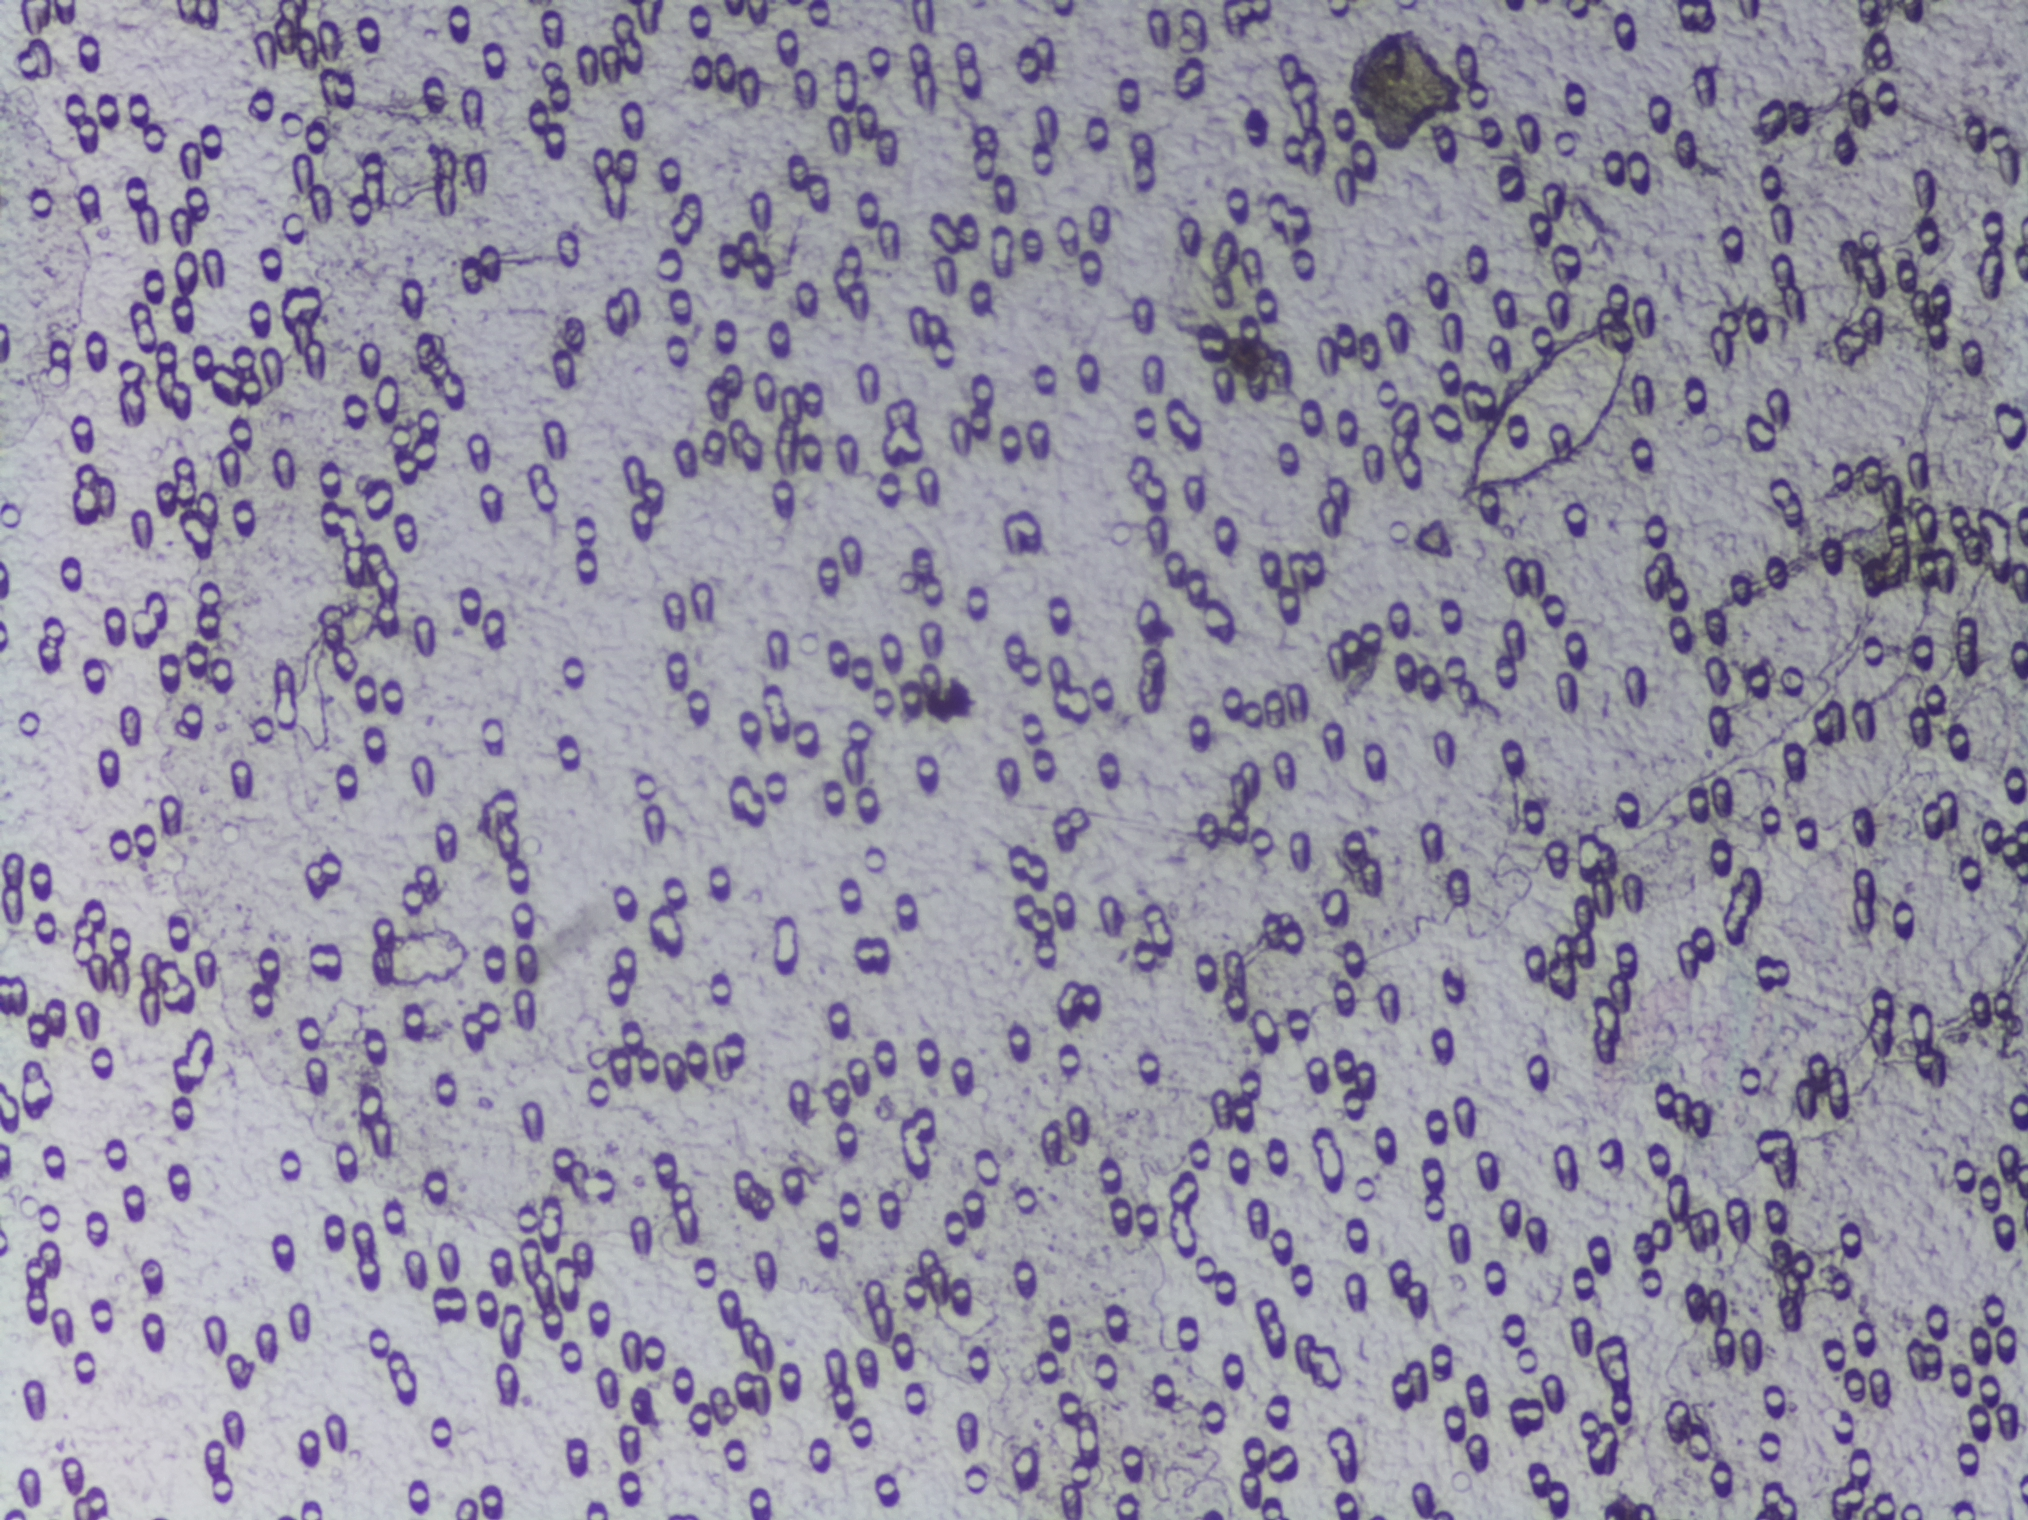
Photograph from an automated digital microscope: urine filter membrane, 4× objective.
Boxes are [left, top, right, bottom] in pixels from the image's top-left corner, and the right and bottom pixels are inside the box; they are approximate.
{"schistosoma_egg_areas_xyxy_px": [[1450, 314, 1638, 510]]}
Marked pixels, not the box around them: about 0.7% of the image. A single outlined area may contain several eggs.